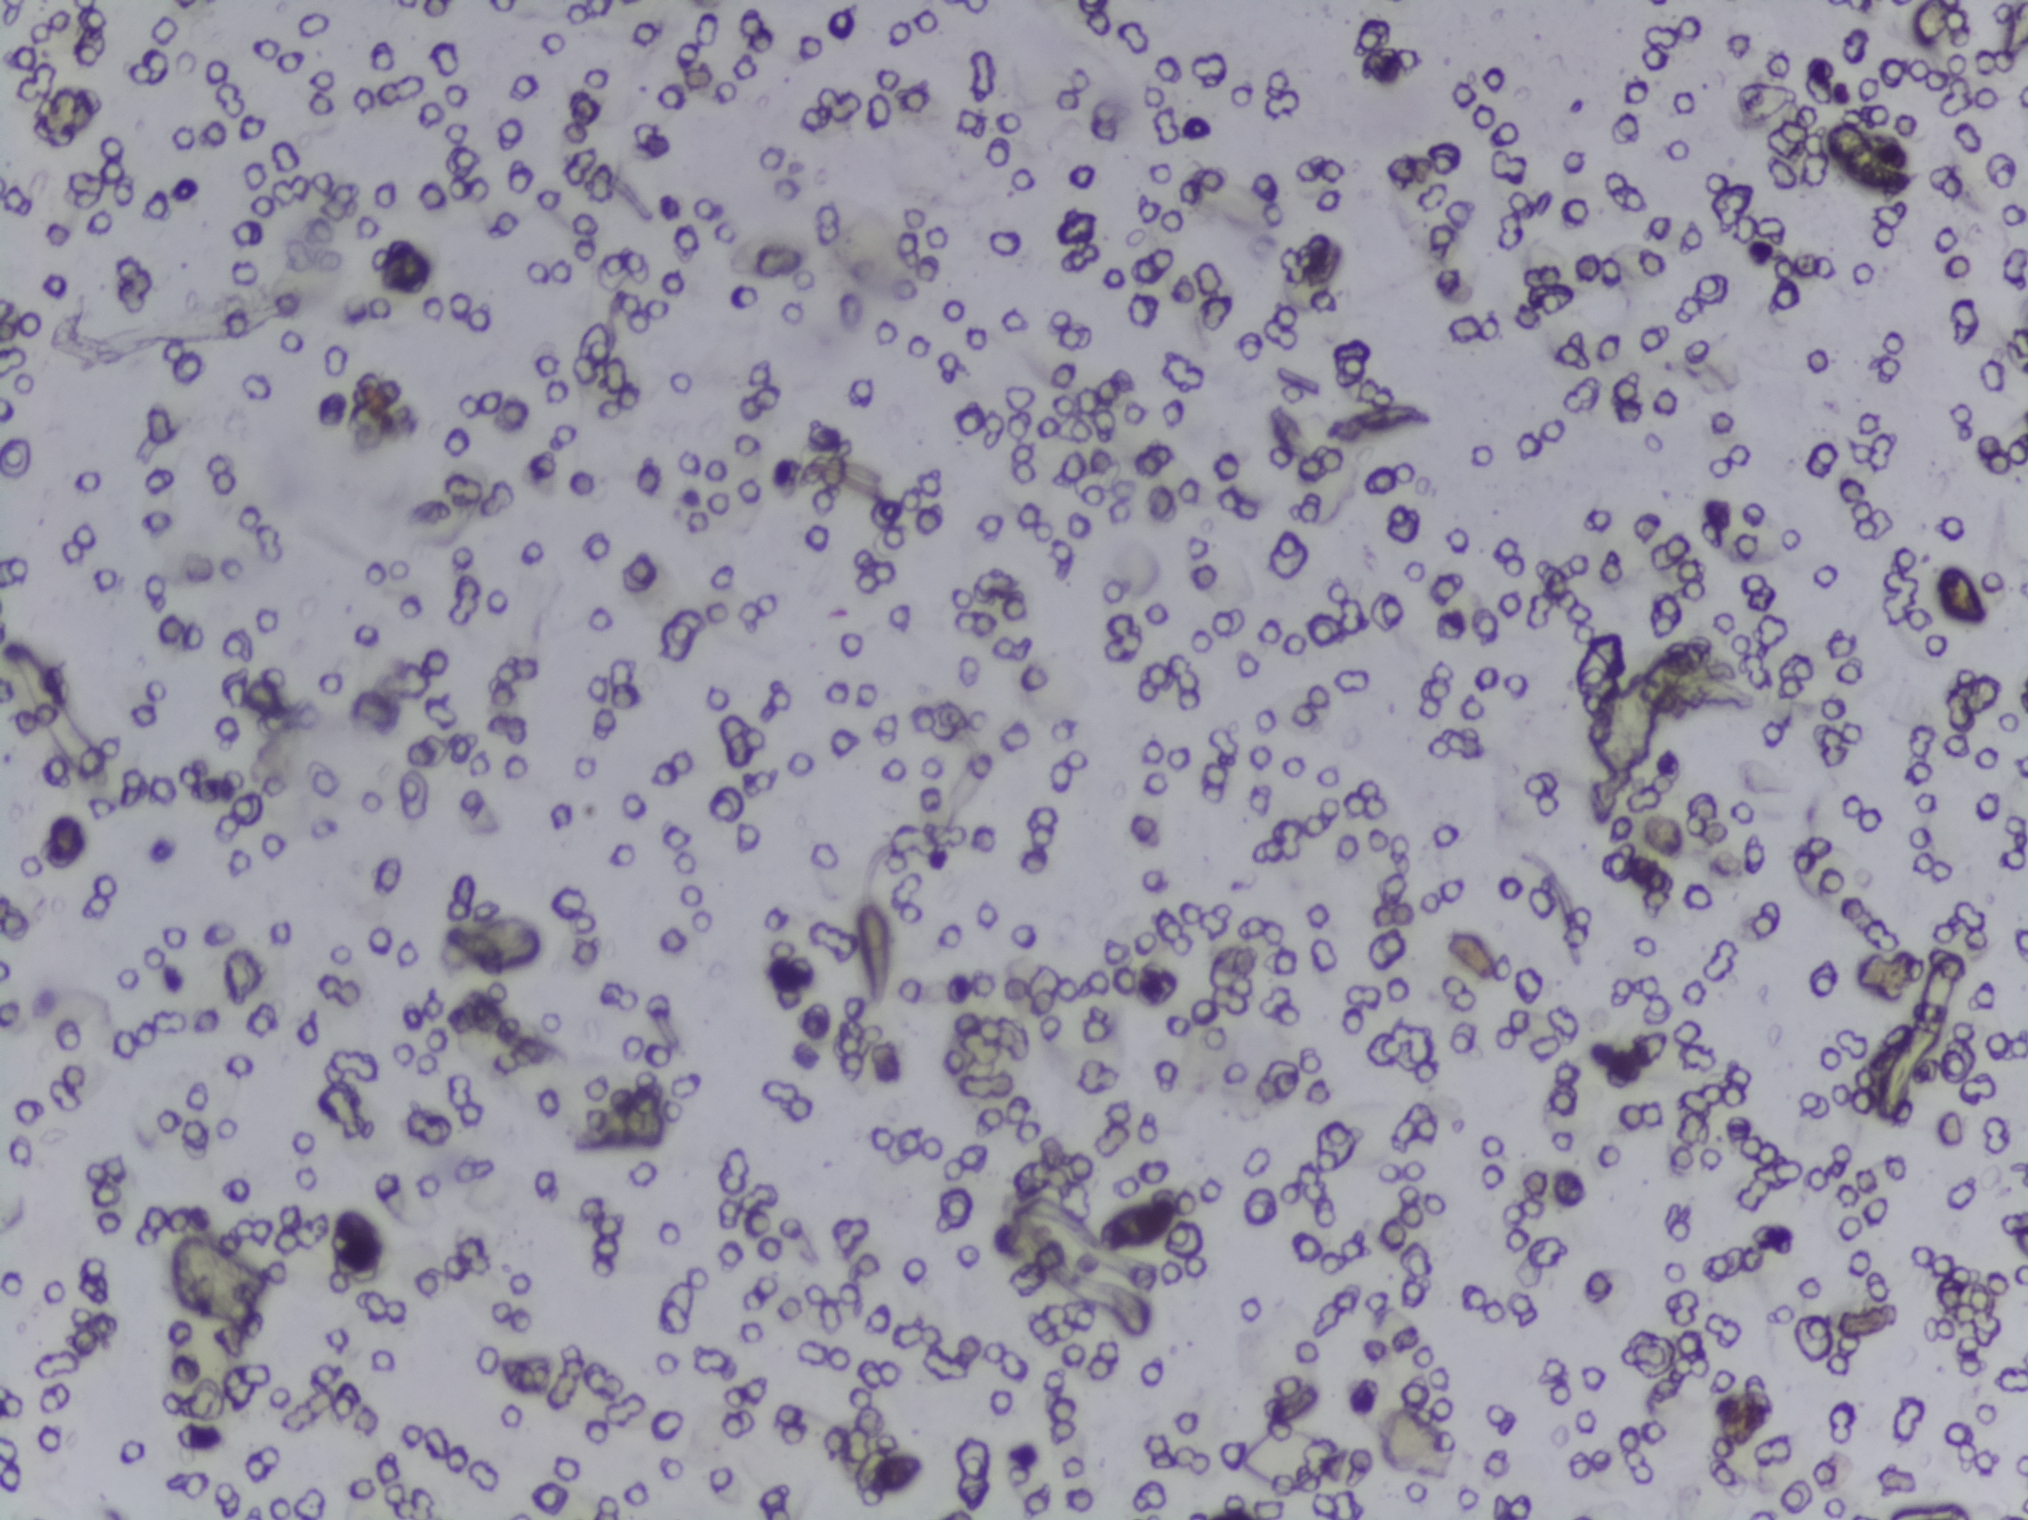
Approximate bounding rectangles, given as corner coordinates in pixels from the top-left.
No Schistosoma egg is outlined in this image's expert annotation.
Urine filter membrane photographed through a 4× microscope objective.